Microscope photograph (4× objective) of a membrane that a urine sample was filtered through. Field of view: about 1.5 mm wide and 1.1 mm high.
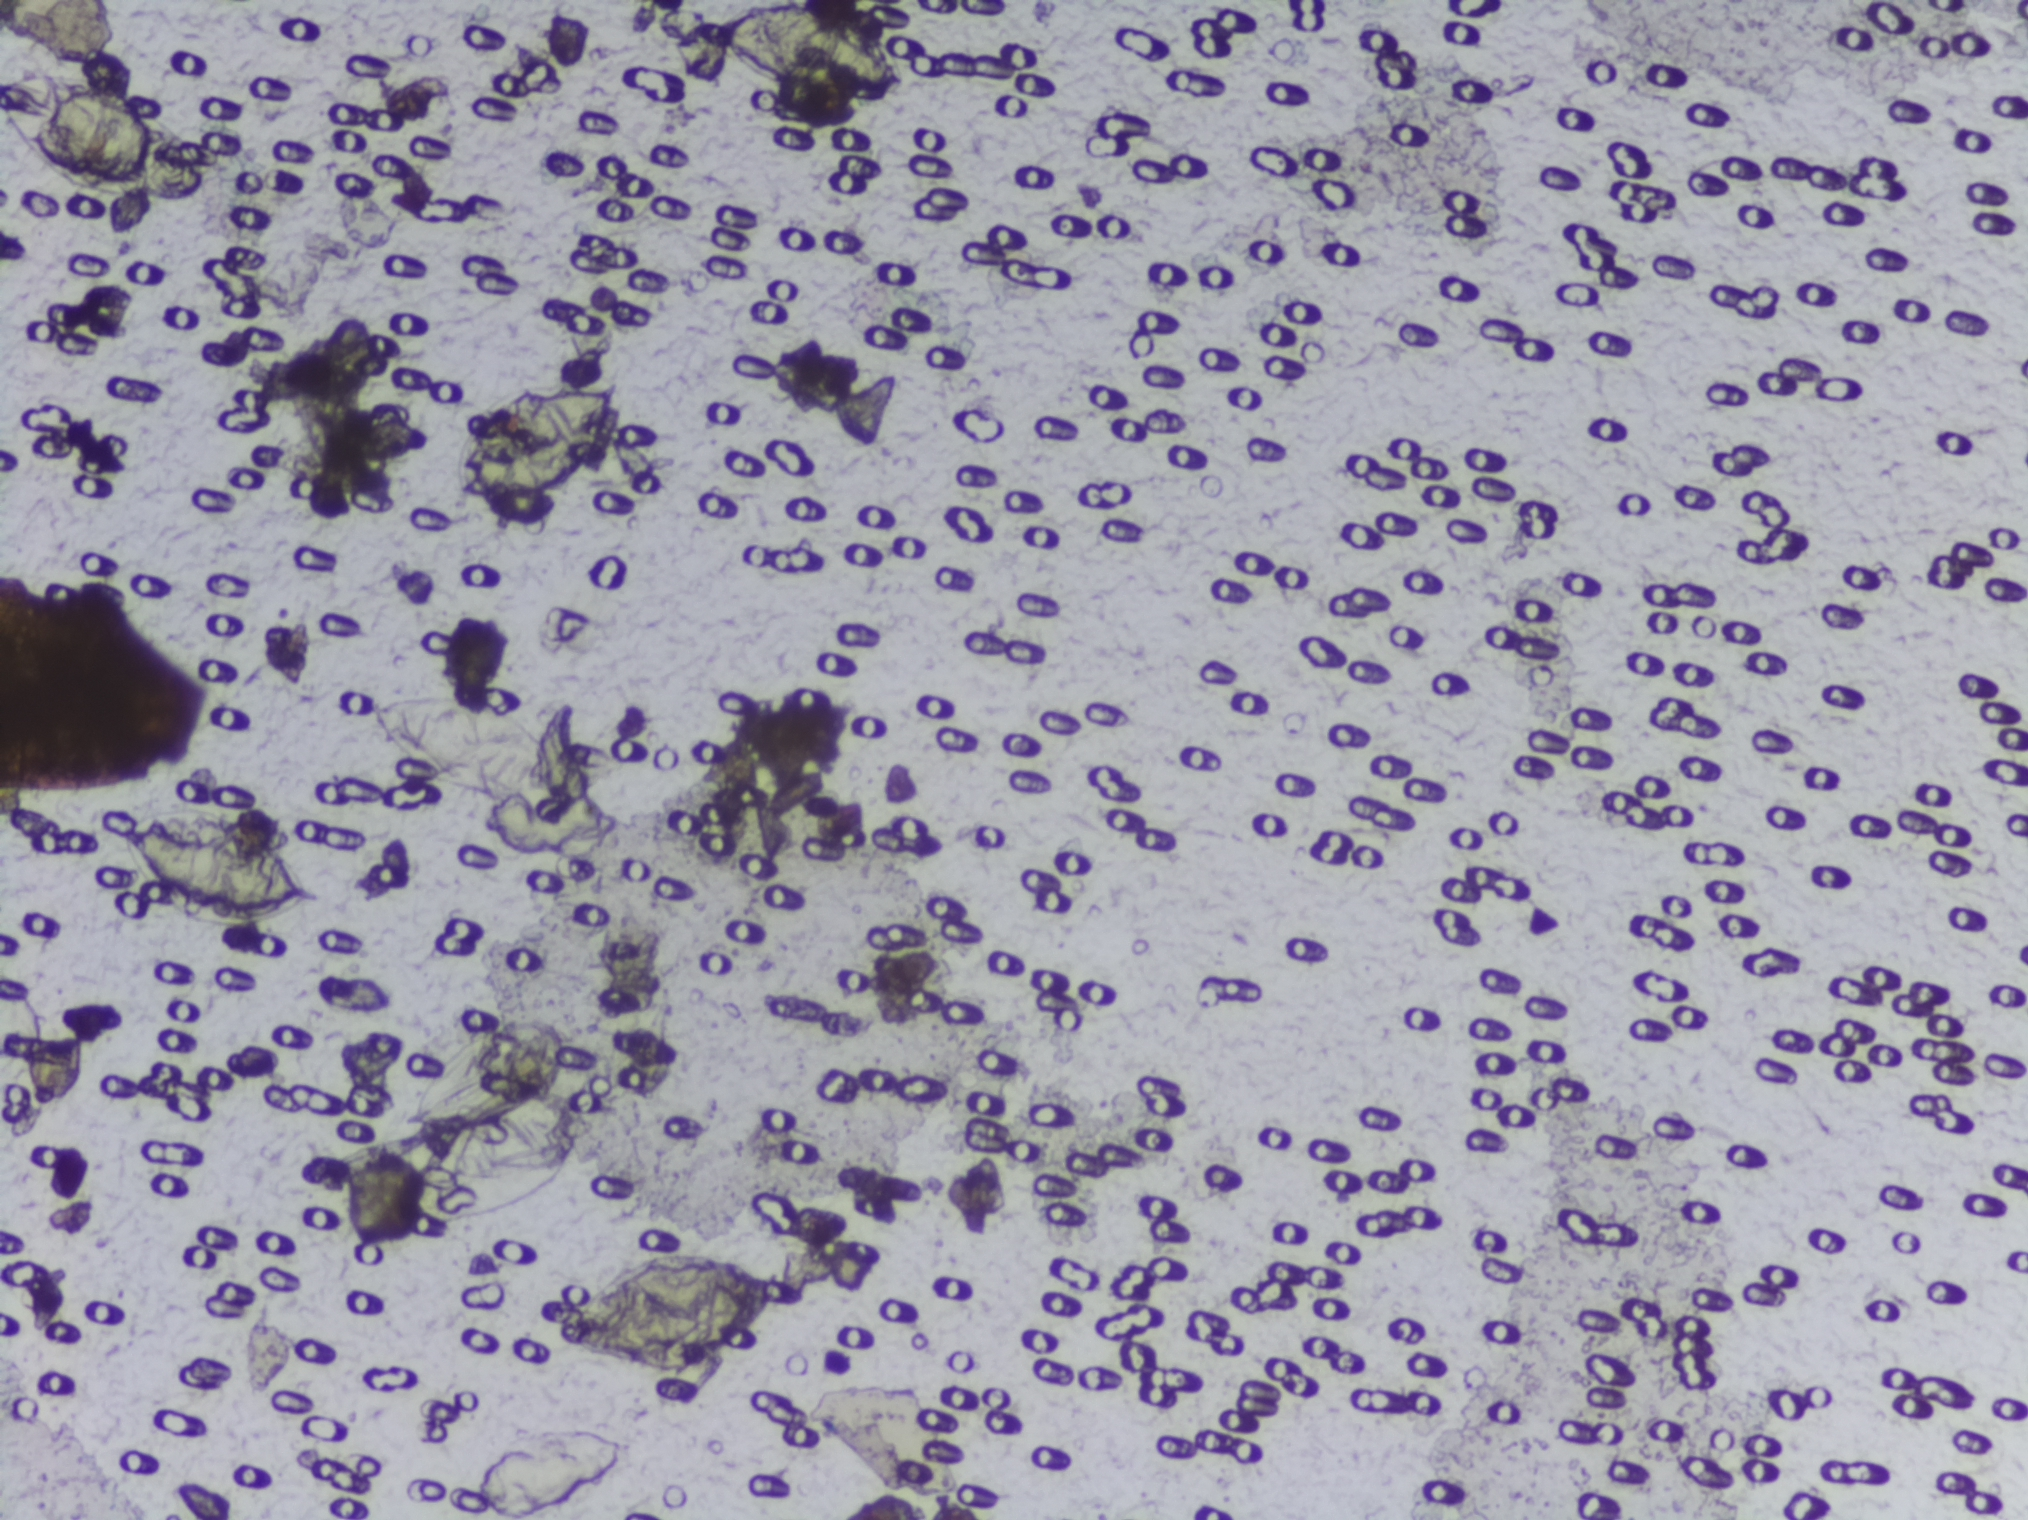
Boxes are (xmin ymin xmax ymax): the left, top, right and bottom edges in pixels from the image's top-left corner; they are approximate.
Schistosoma eggs are outlined in the expert annotation at (xmin=0 ymin=55 xmax=189 ymax=207) (reaching the left edge of the frame); (xmin=102 ymin=789 xmax=338 ymax=937); (xmin=348 ymin=677 xmax=595 ymax=814); (xmin=383 ymin=1010 xmax=607 ymax=1229); (xmin=432 ymin=367 xmax=628 ymax=516); (xmin=545 ymin=1245 xmax=797 ymax=1374); (xmin=673 ymin=0 xmax=912 ymax=116) (reaching the top edge of the frame) (left to right). An outlined area can hold more than one egg.